Urine filtration membrane under a 4× objective, photographed by an automated digital microscope.
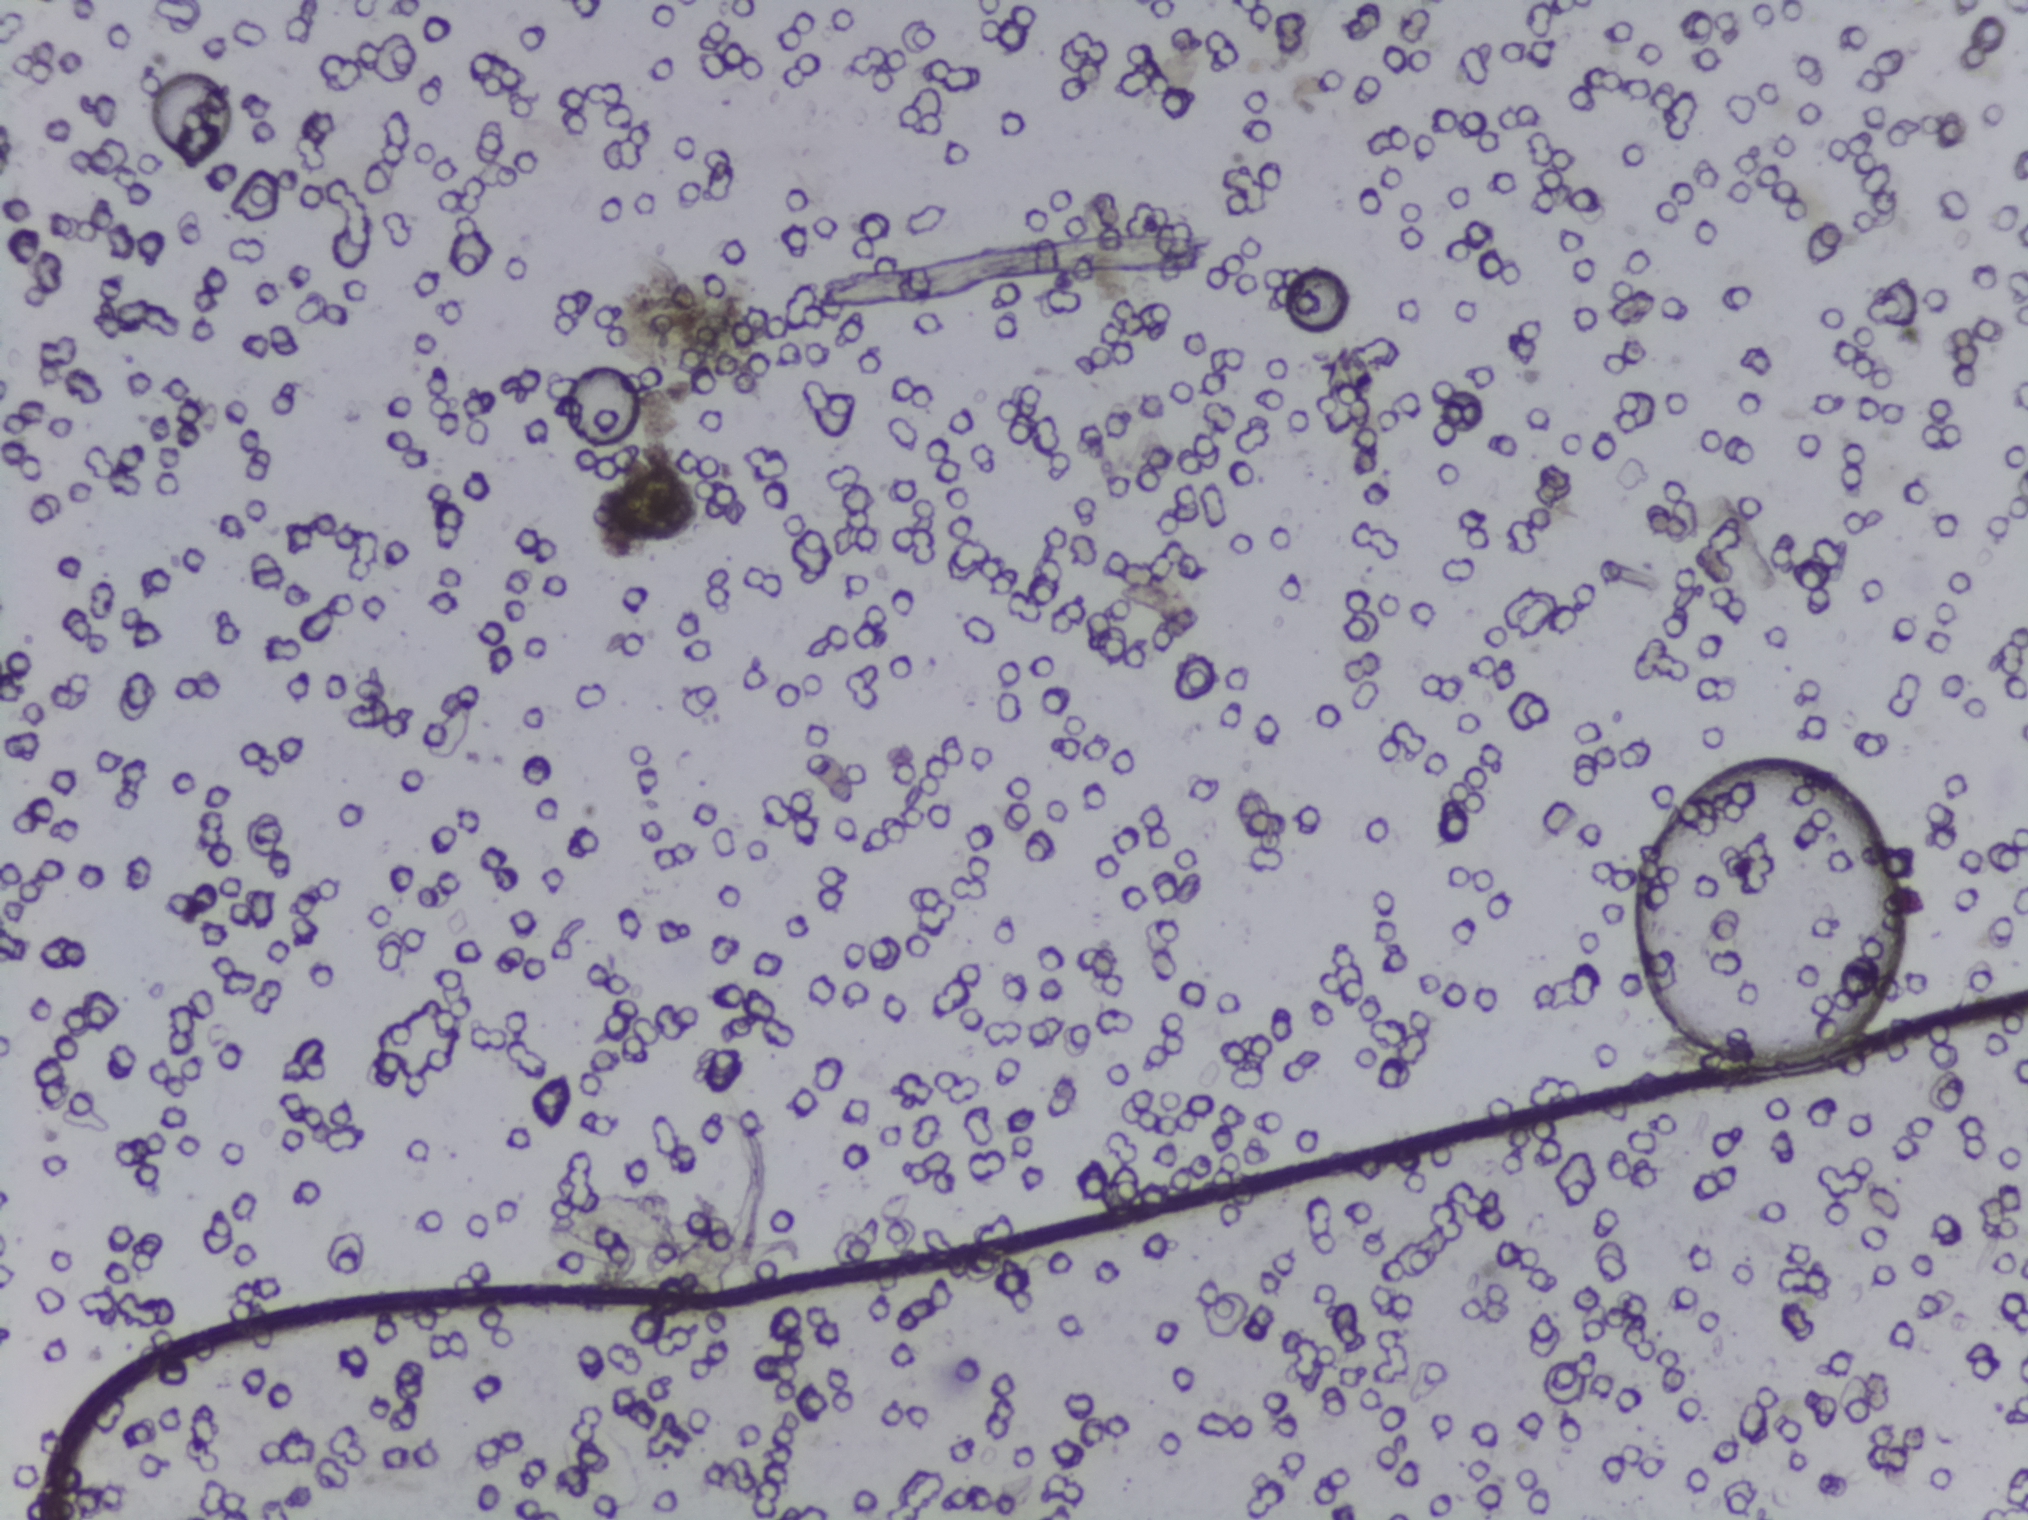
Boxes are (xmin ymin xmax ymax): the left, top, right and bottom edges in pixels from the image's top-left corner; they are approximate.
No area of this image was outlined as a Schistosoma egg.